Photograph from an automated digital microscope: urine filter membrane, 4× objective.
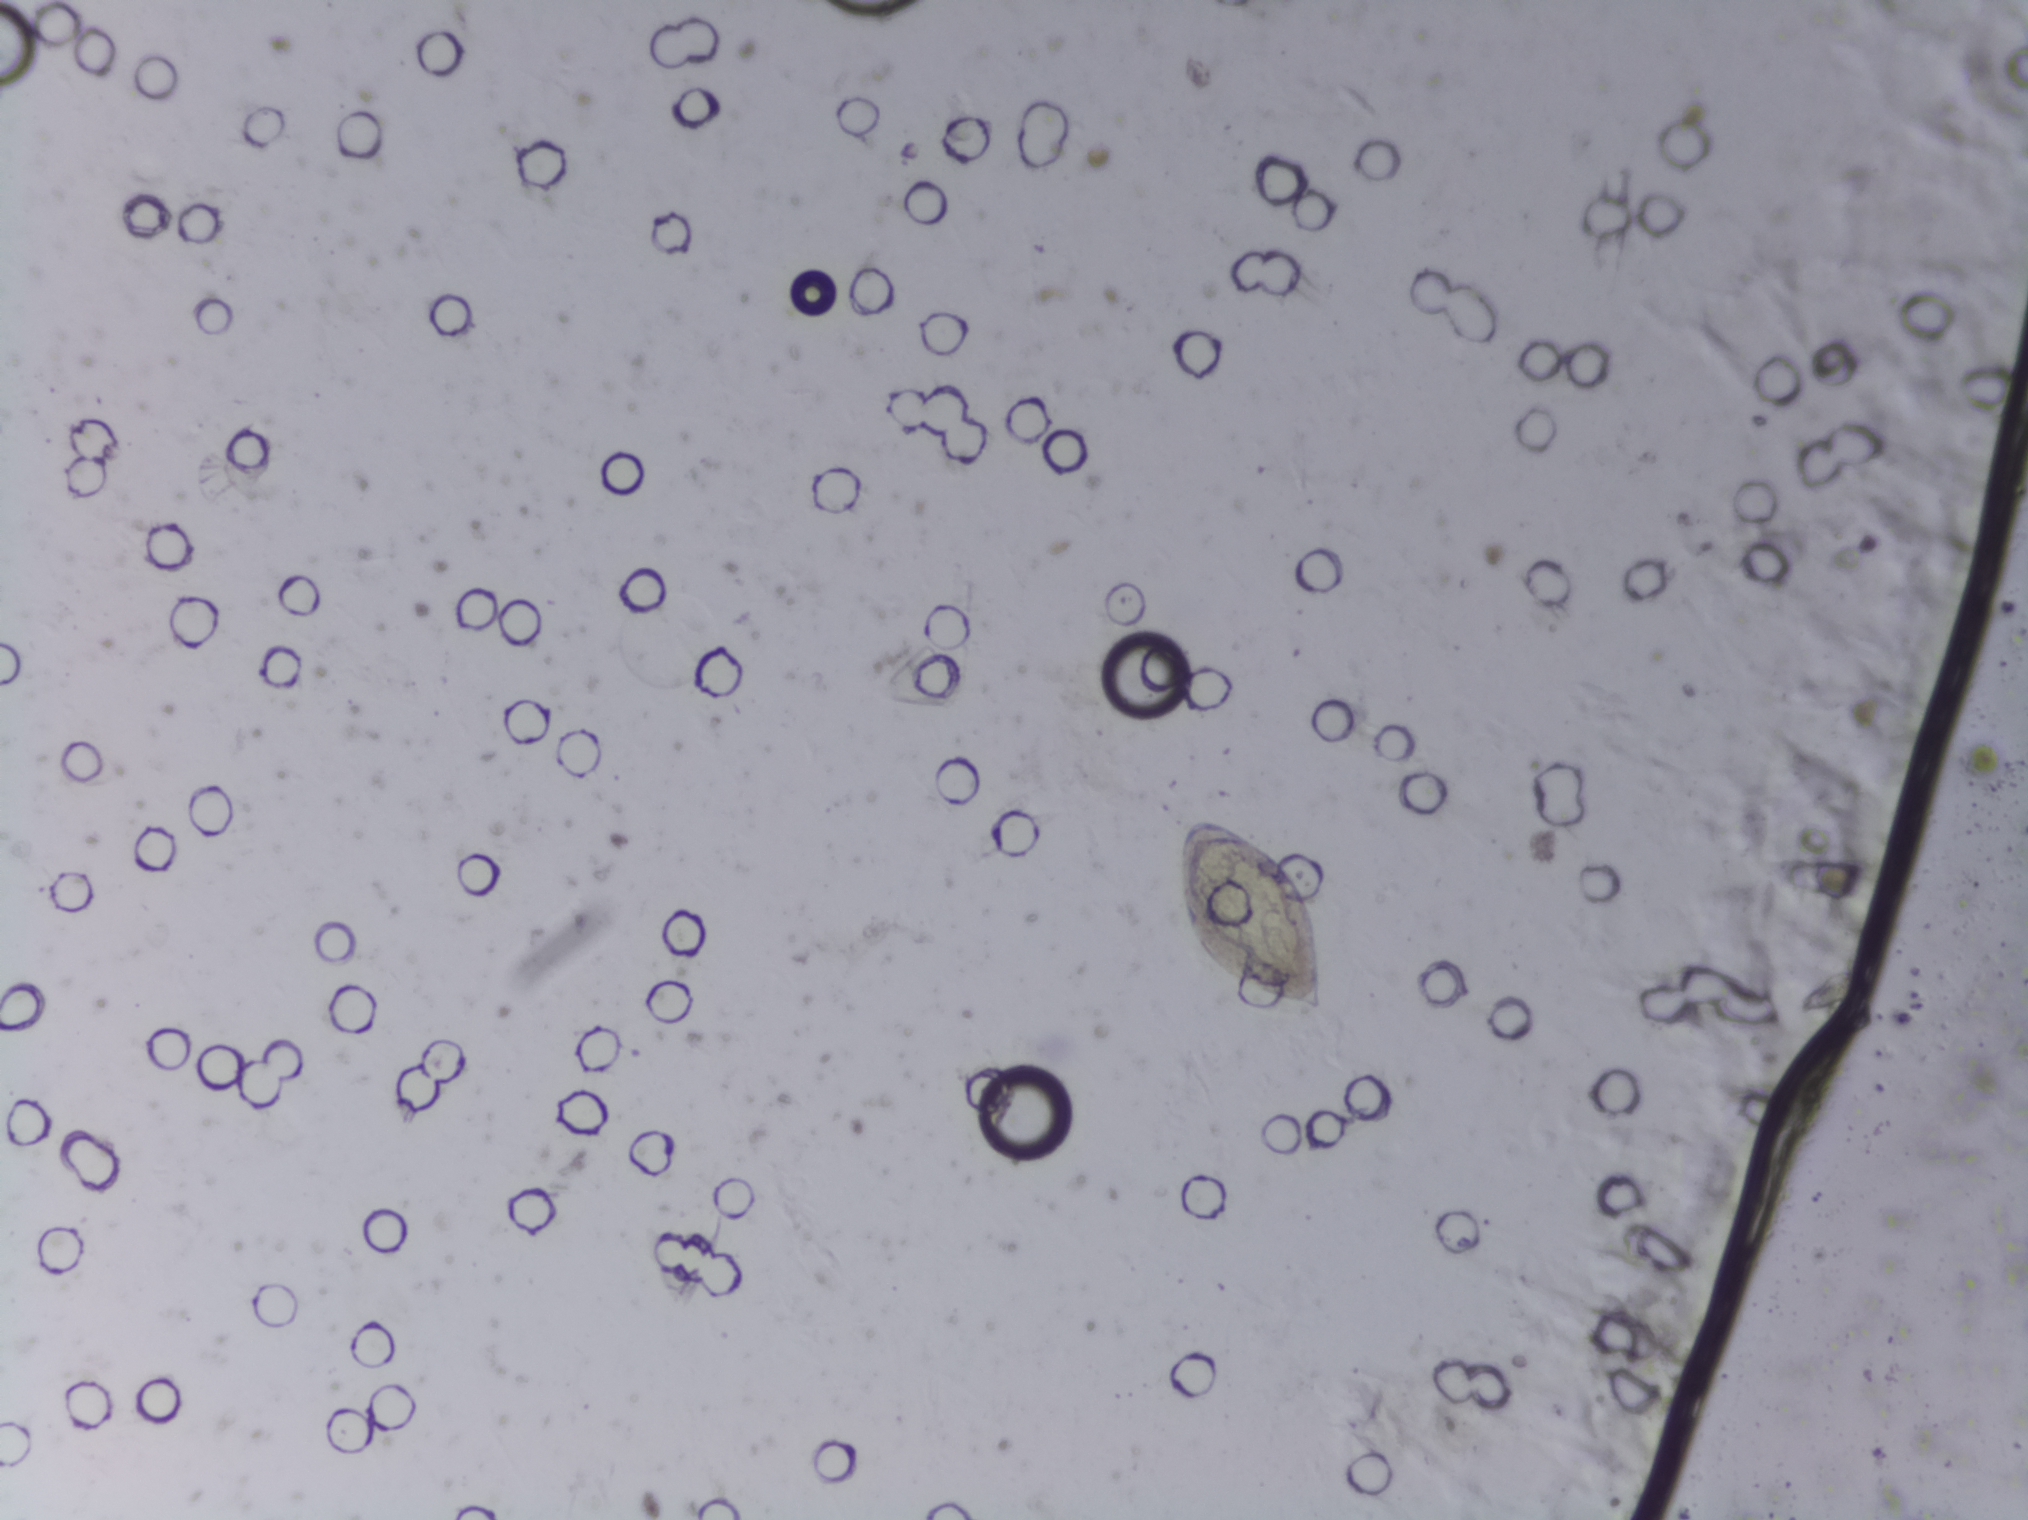
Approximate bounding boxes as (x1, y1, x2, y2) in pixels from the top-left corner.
Areas outlined as Schistosoma eggs:
1. (1173, 812, 1326, 1011)
Eggs that touch can end up inside the same outlined area.